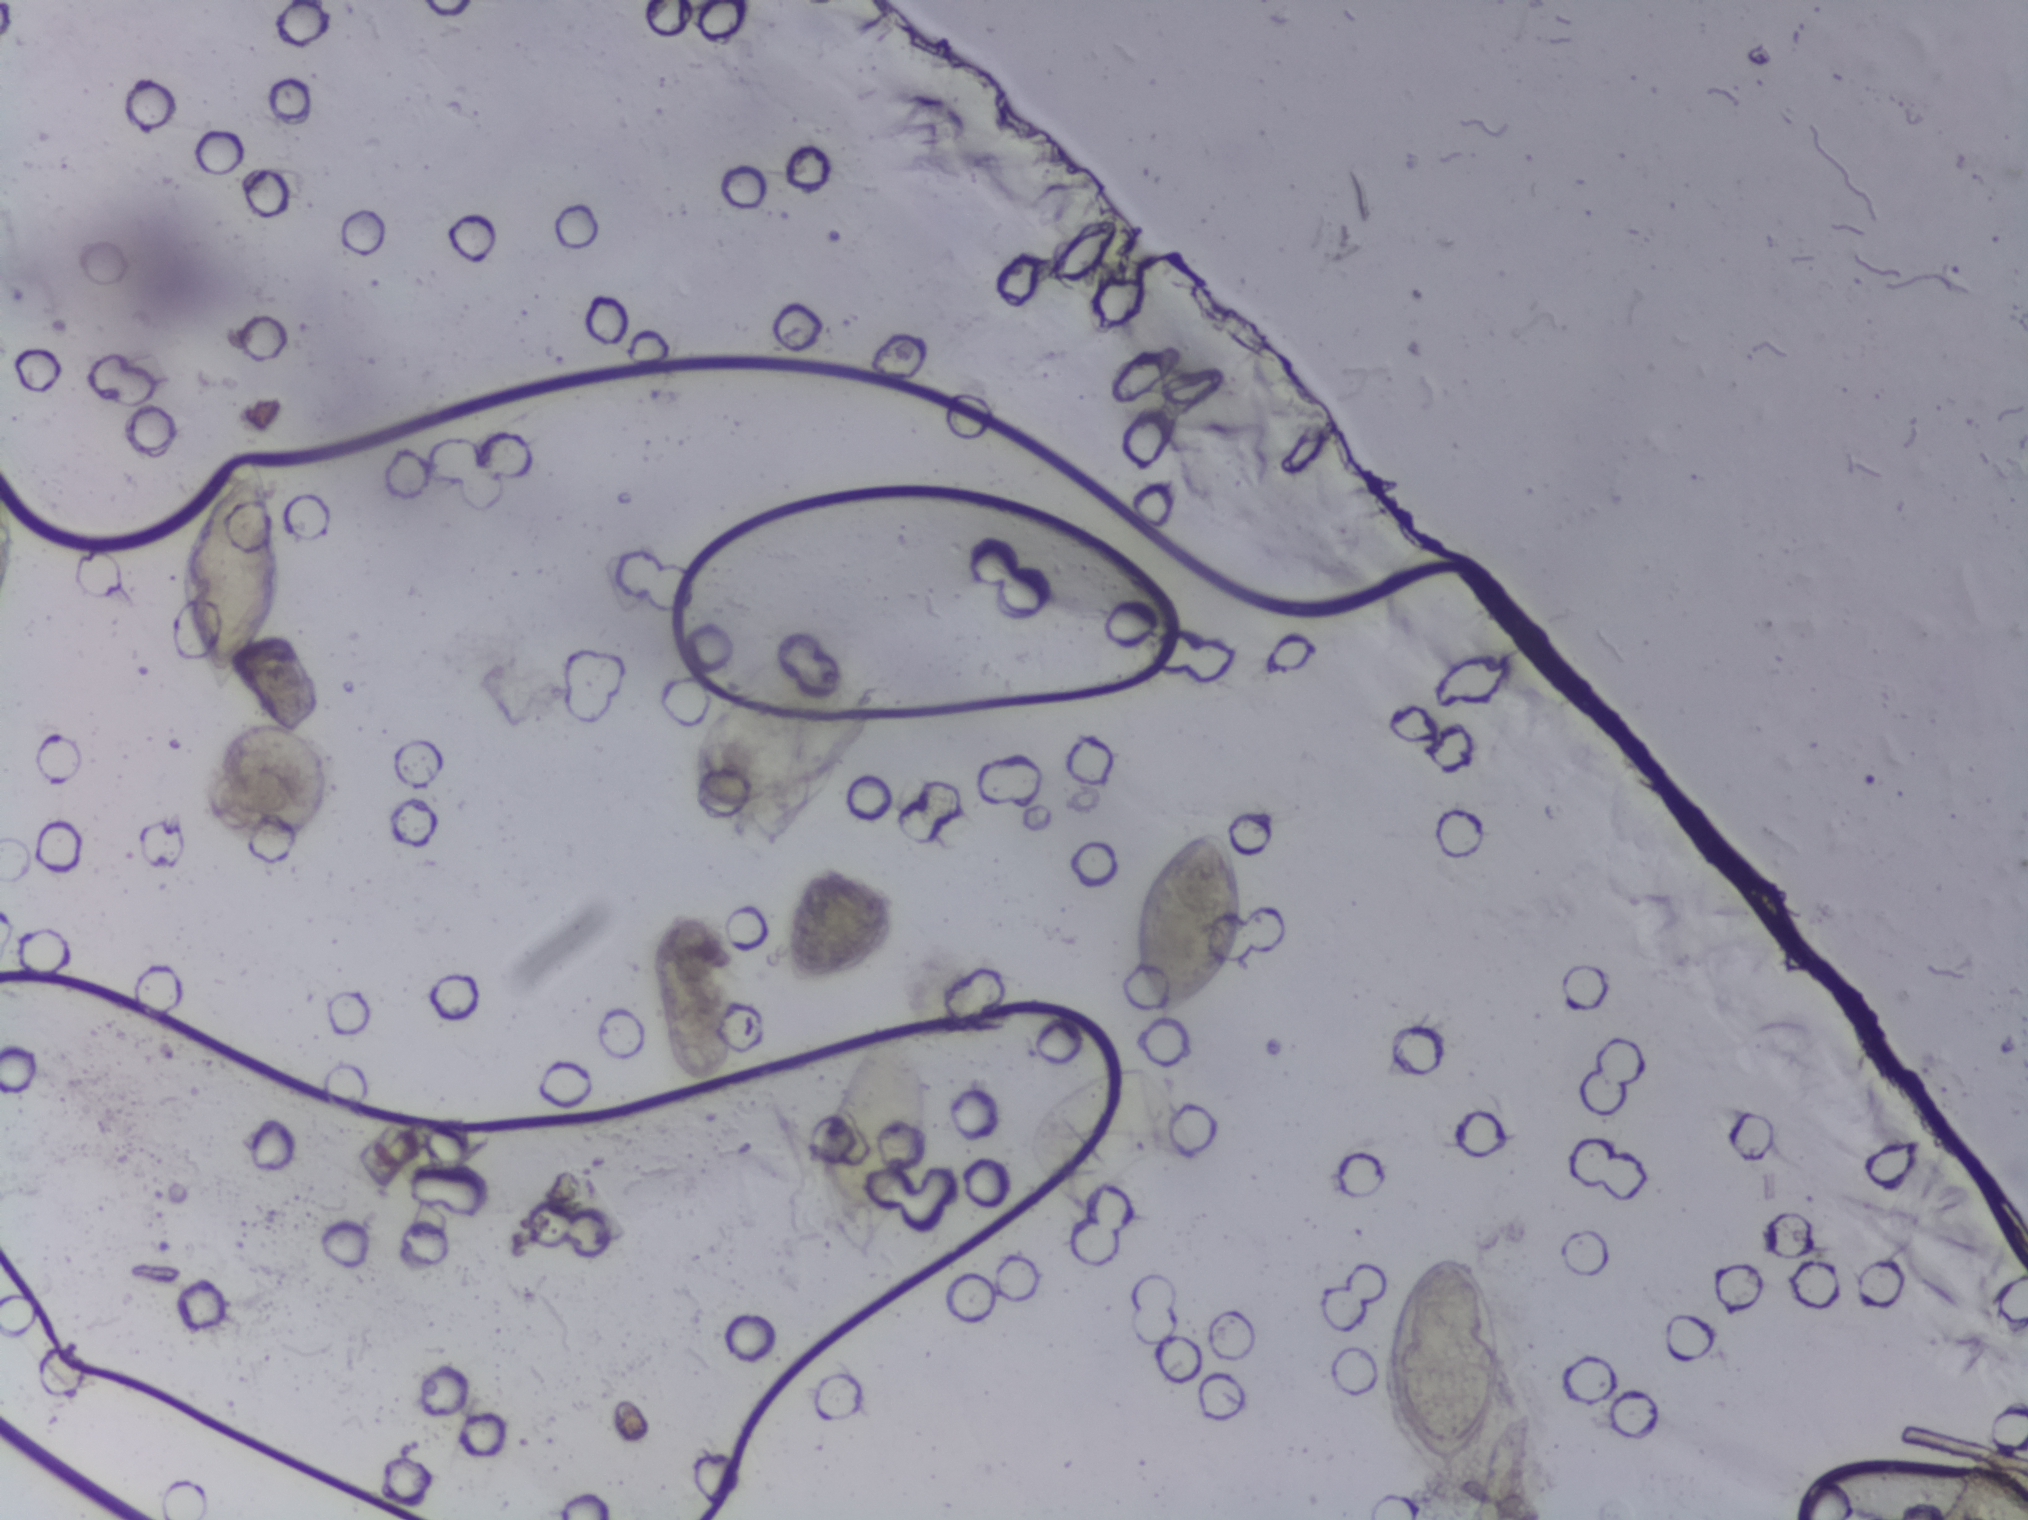
Microscope photograph (4× objective) of a membrane that a urine sample was filtered through.
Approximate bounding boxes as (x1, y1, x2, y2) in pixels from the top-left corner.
Findings: five areas outlined as Schistosoma eggs. Locations: (177, 462, 285, 694); (822, 1033, 935, 1260); (1028, 1064, 1196, 1195); (1132, 829, 1243, 1021); (1377, 1247, 1513, 1493). Eggs that touch can end up inside the same outlined area.